Photomicrograph of a urine filtration membrane, 4× objective. Field of view: about 1.5 mm wide and 1.1 mm high.
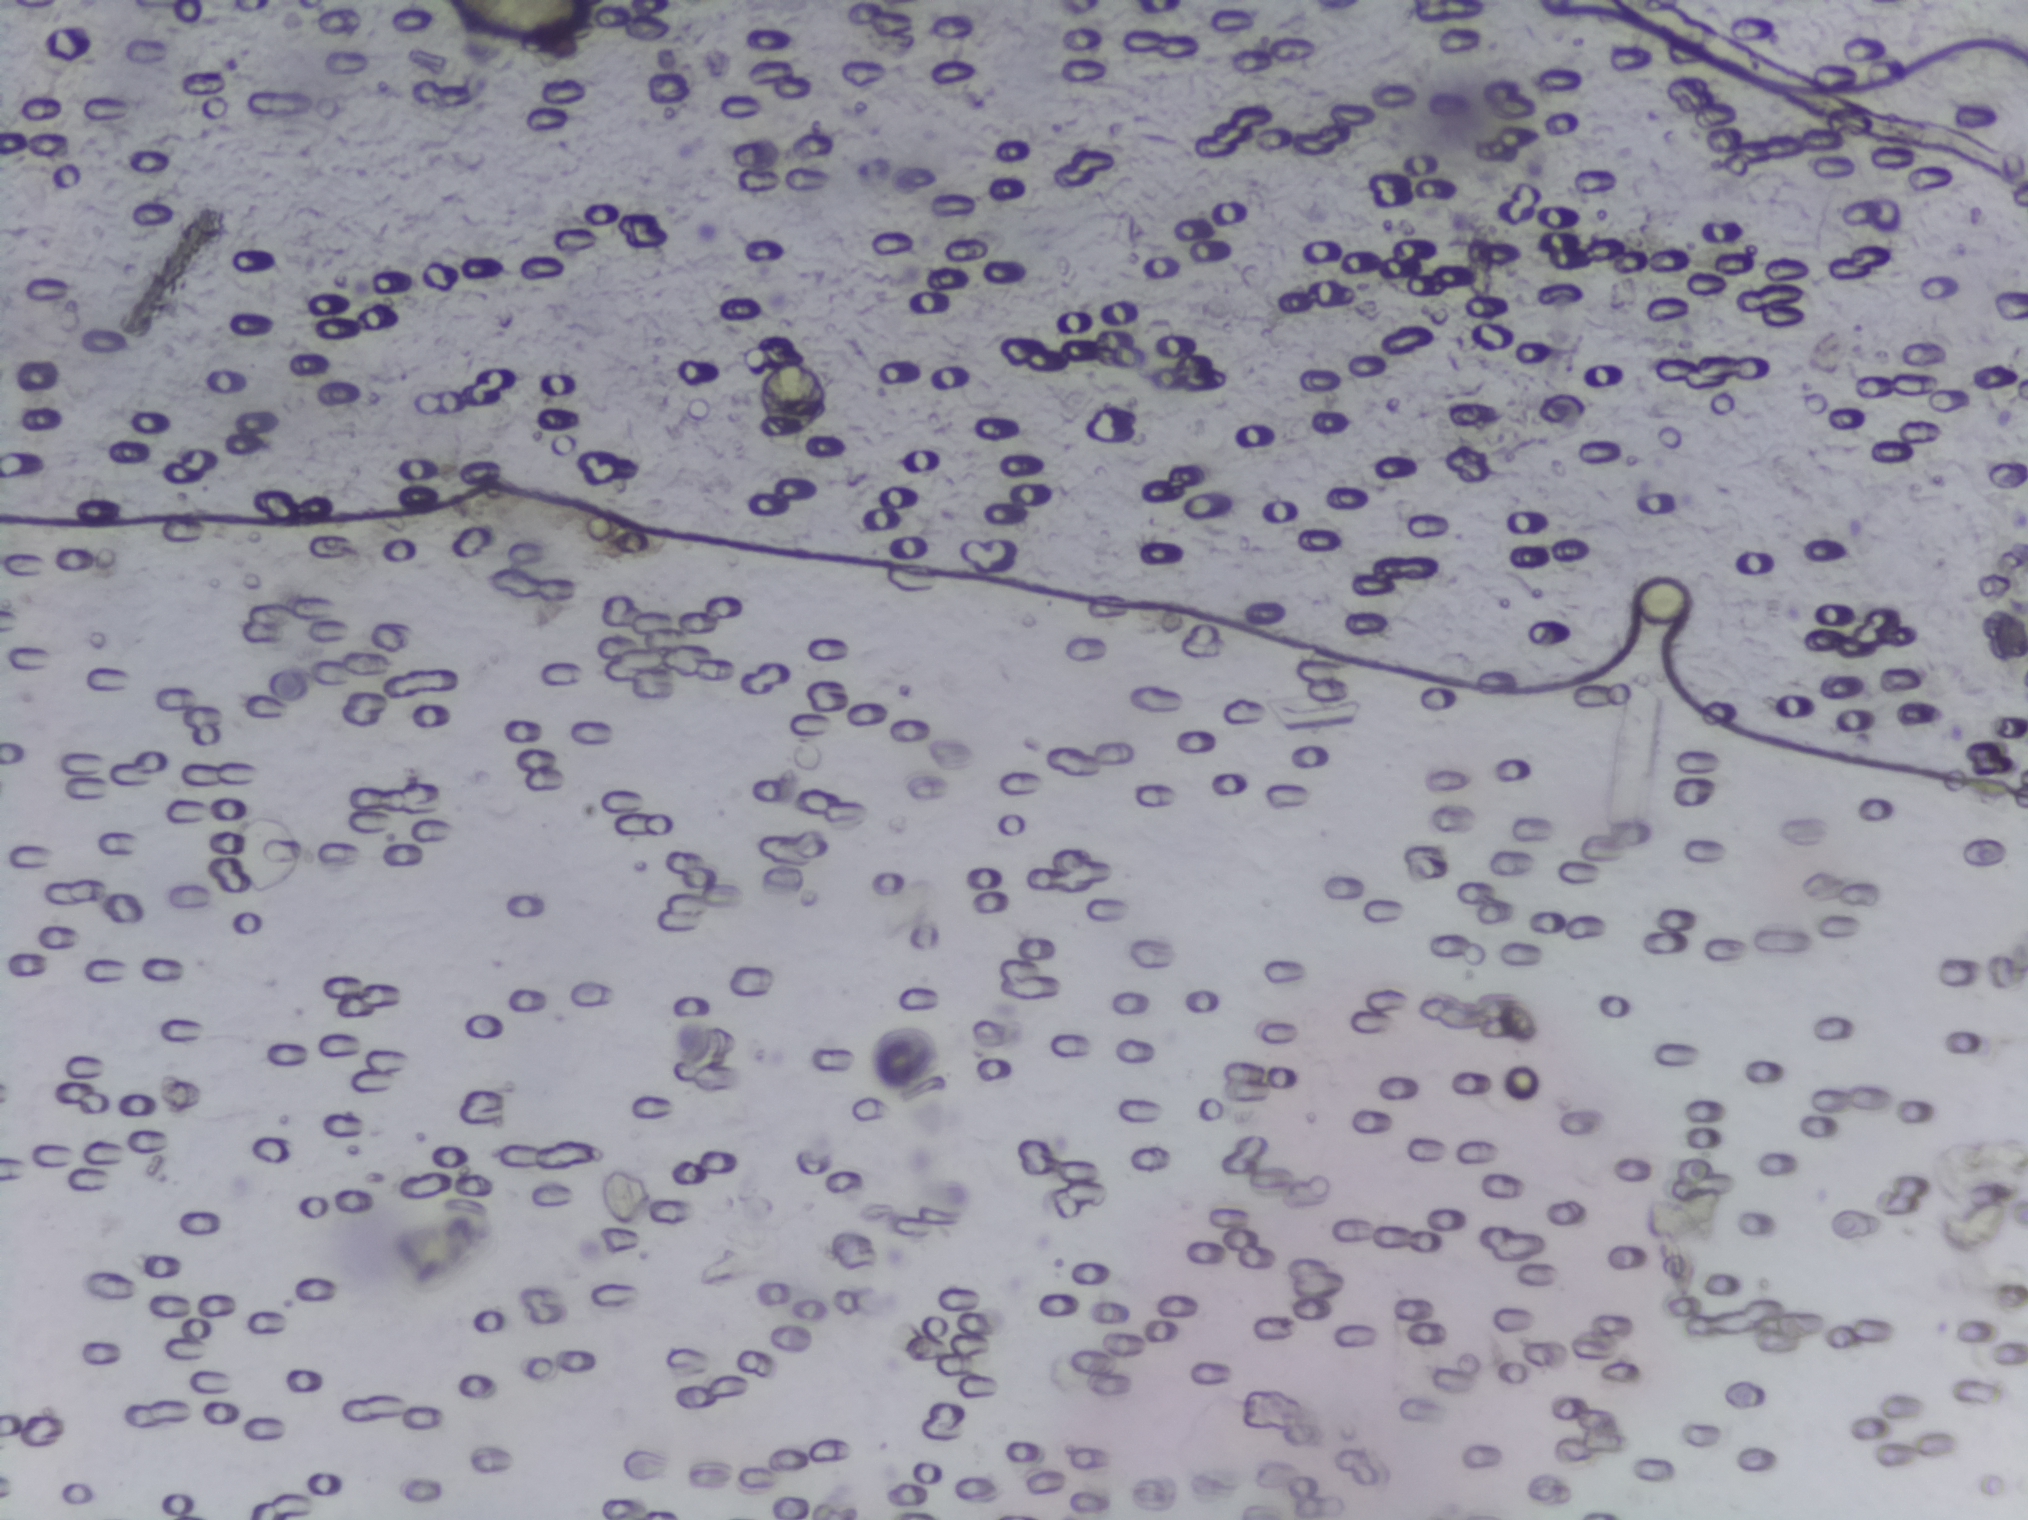
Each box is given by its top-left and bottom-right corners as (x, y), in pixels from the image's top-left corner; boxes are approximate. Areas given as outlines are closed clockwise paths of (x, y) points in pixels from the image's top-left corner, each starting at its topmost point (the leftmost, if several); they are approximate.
The expert annotation outlines no Schistosoma egg in this image.